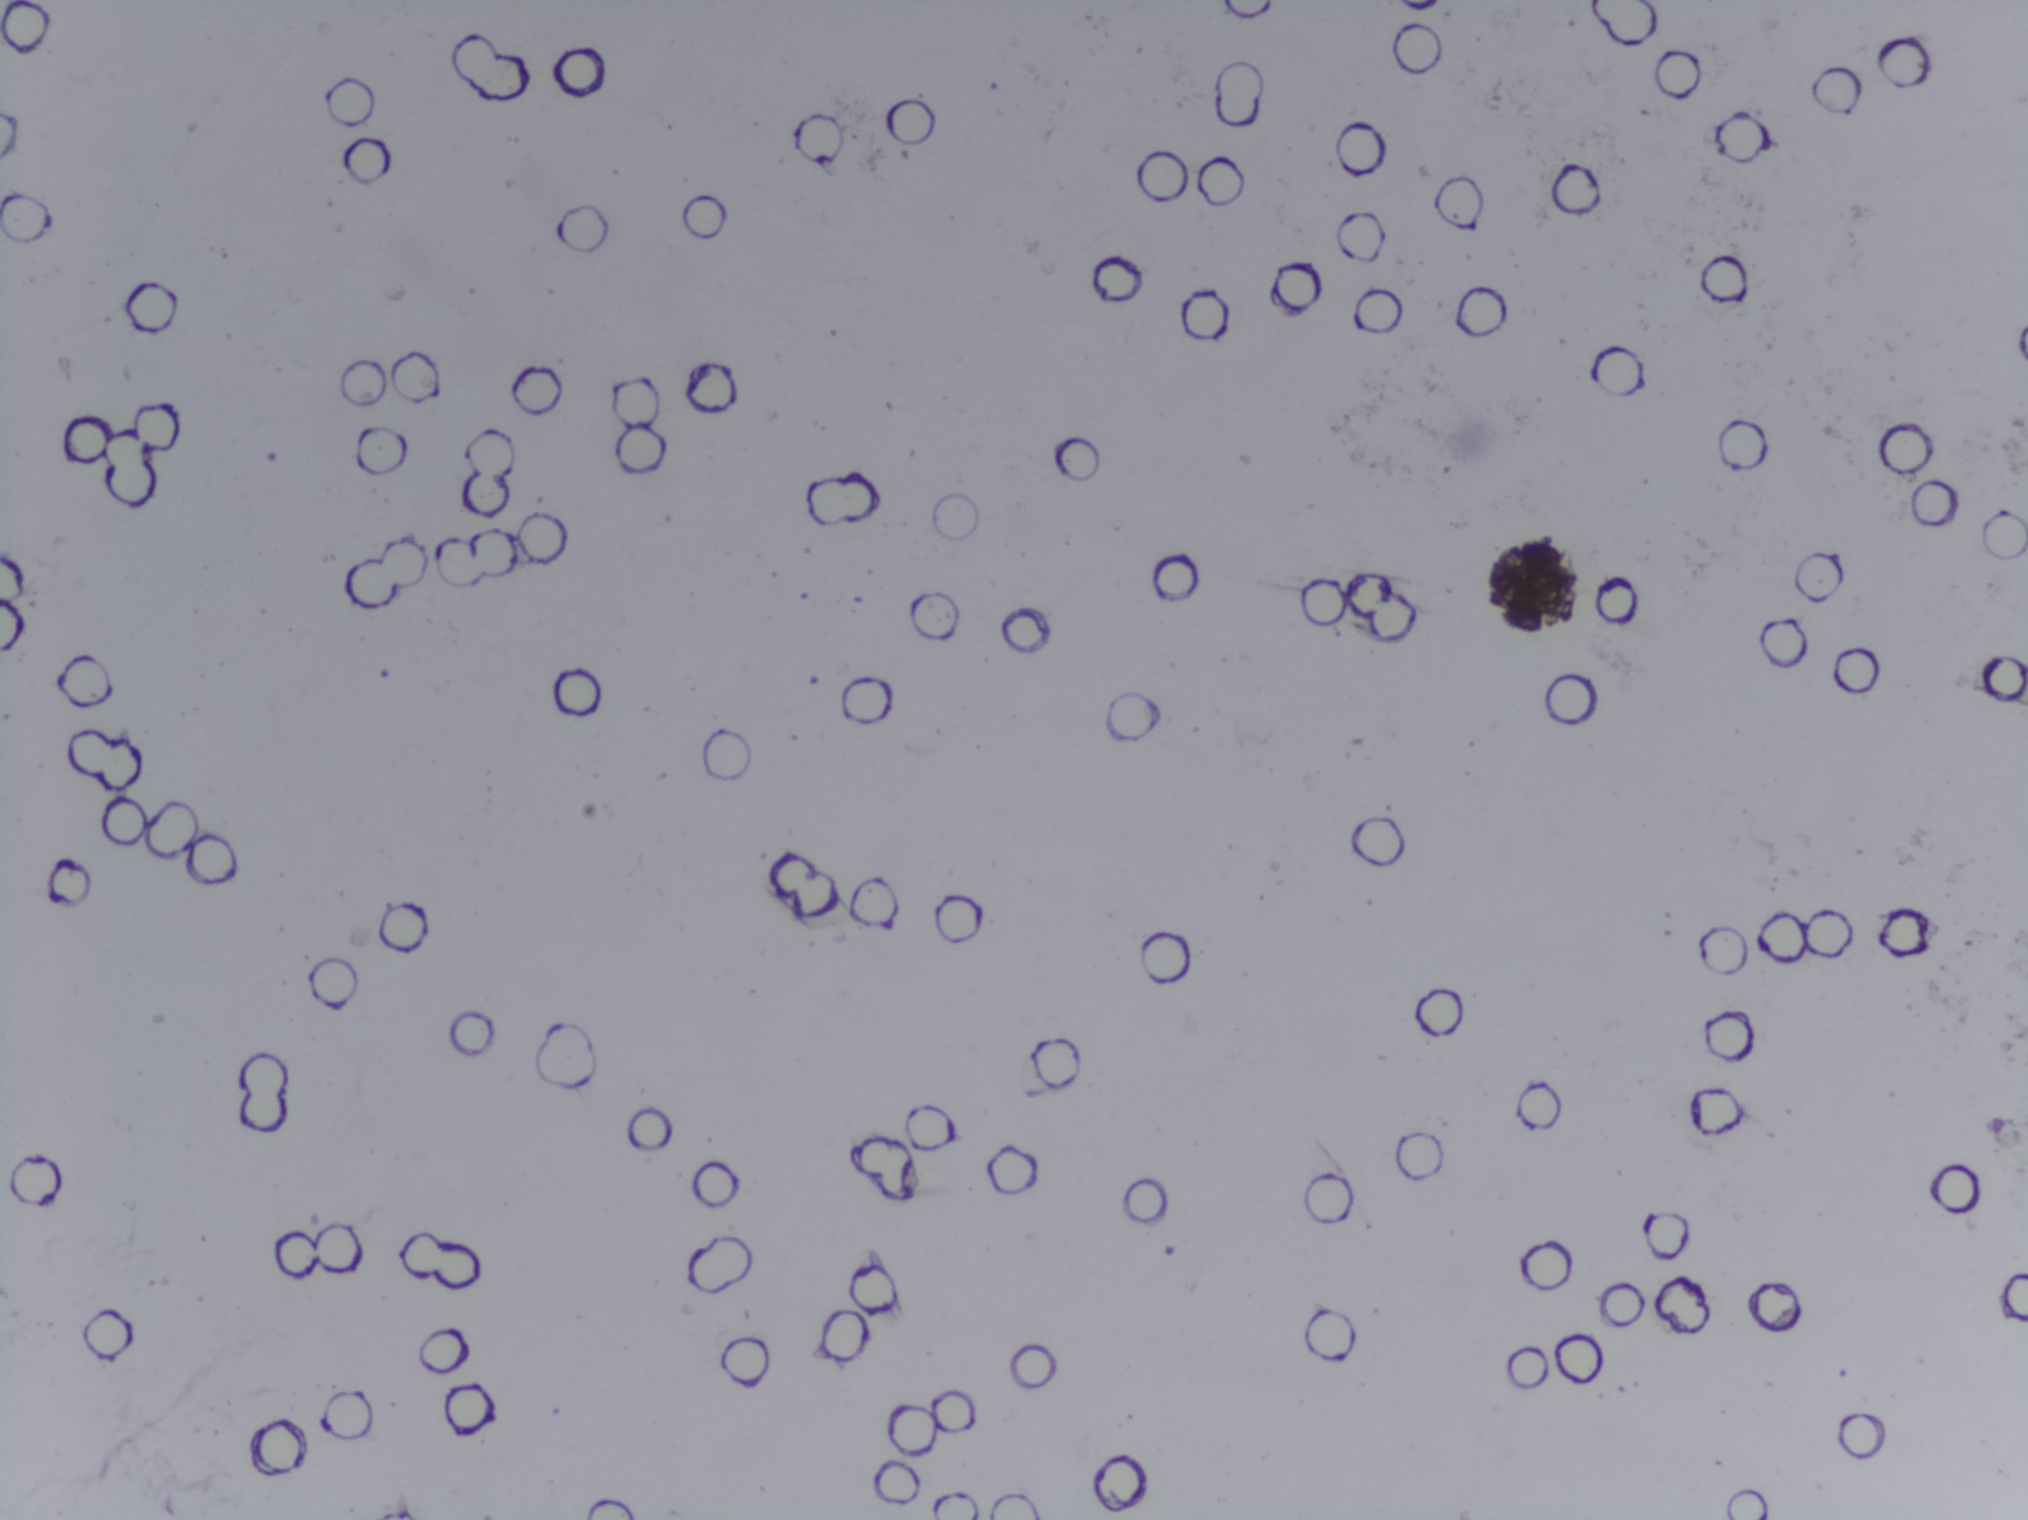
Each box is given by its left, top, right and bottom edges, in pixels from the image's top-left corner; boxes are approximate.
The expert annotation outlines no Schistosoma egg in this image.
Photomicrograph of a urine filtration membrane, 4× objective. The image covers about 1.5 × 1.1 mm of the membrane.